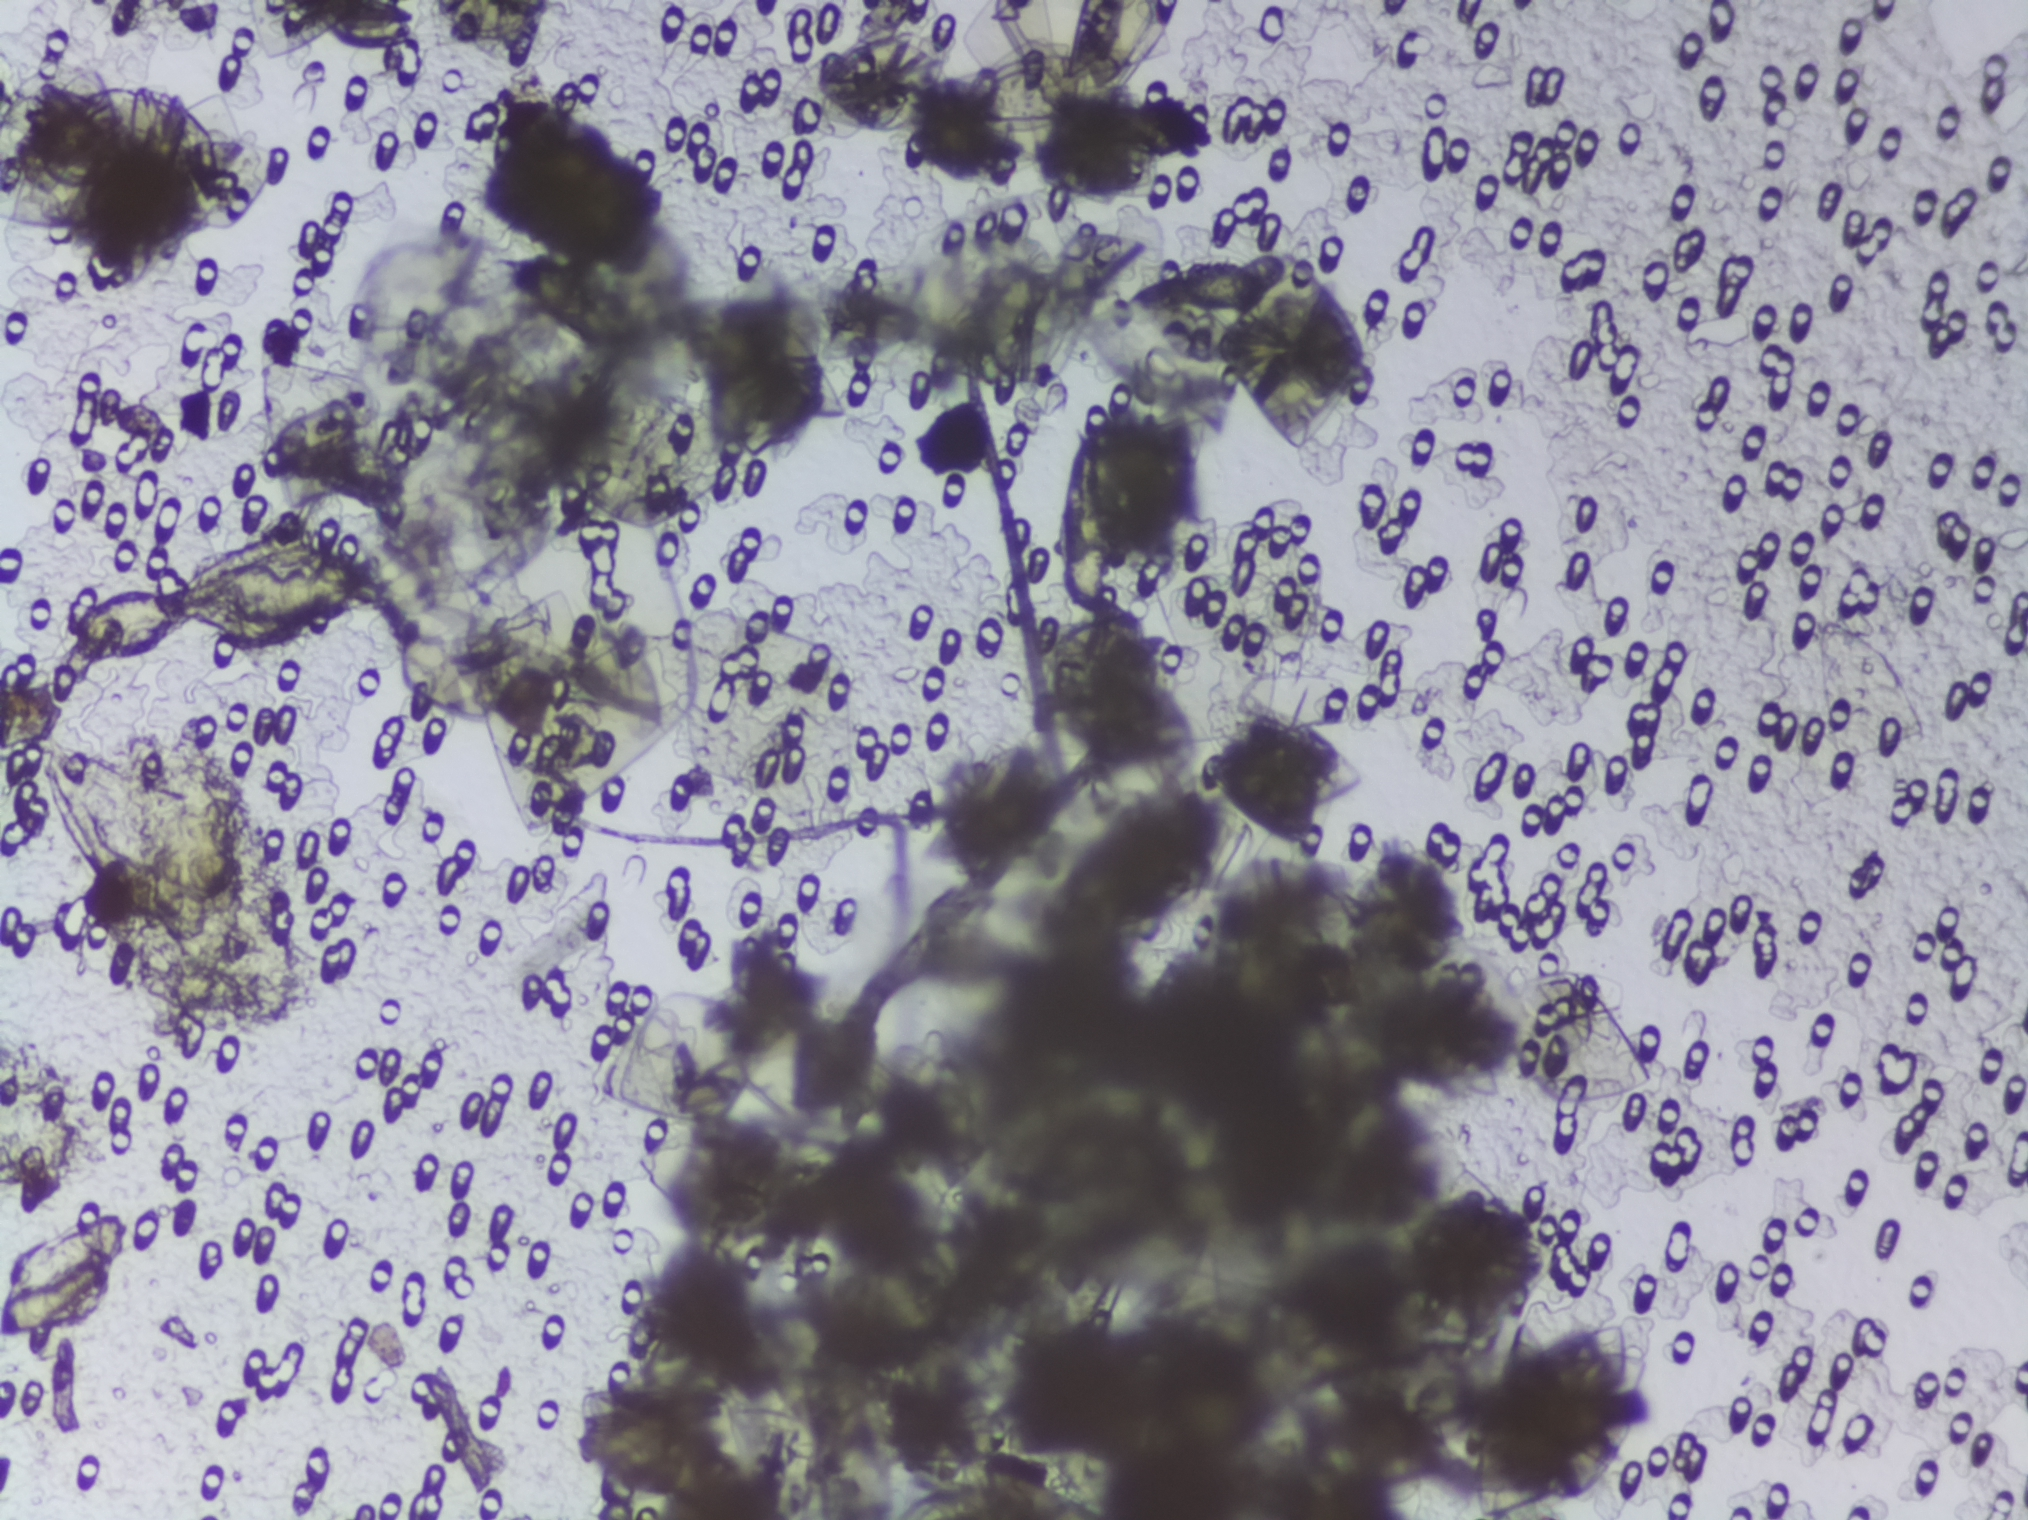
One field of view of a urine filter membrane, 4× objective, 2028 × 1520 pixels.
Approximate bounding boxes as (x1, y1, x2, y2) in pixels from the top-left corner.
Two areas of this image are outlined as Schistosoma eggs, from left to right: (0, 1205, 129, 1338) (reaching the left edge of the frame) and (47, 529, 396, 666). Eggs that touch can end up inside the same outlined area.